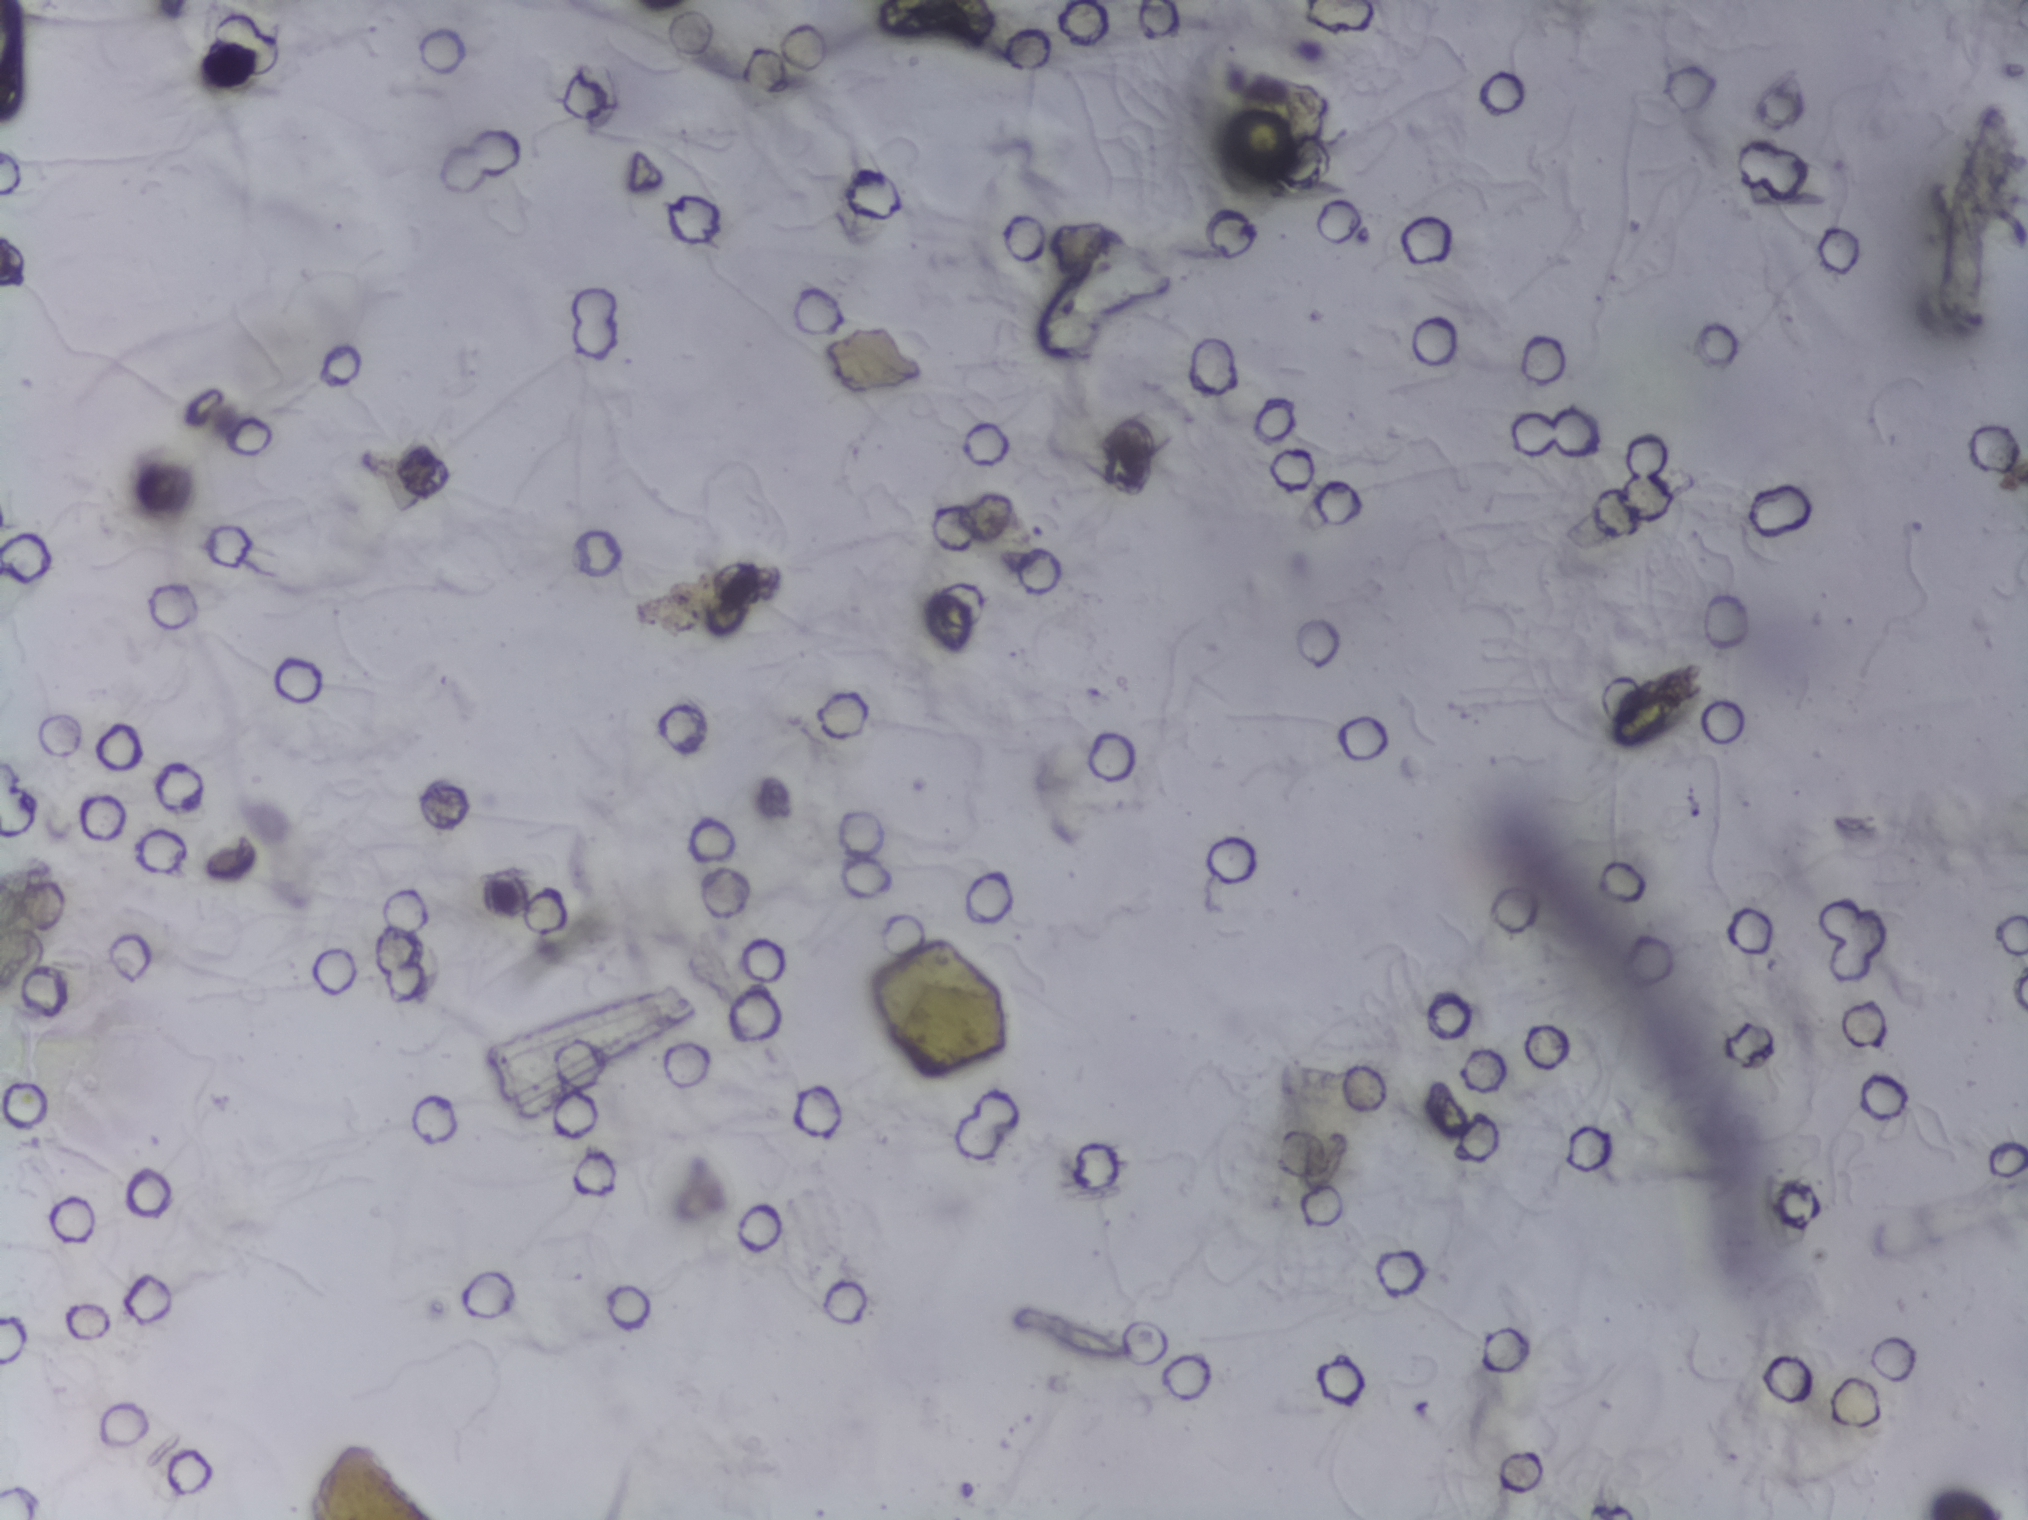
Microscope photograph (4× objective) of a membrane that a urine sample was filtered through. The field of view is about 1.5 mm × 1.1 mm.
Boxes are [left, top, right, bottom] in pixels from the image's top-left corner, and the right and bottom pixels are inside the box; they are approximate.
The expert annotation outlines no Schistosoma egg in this image.